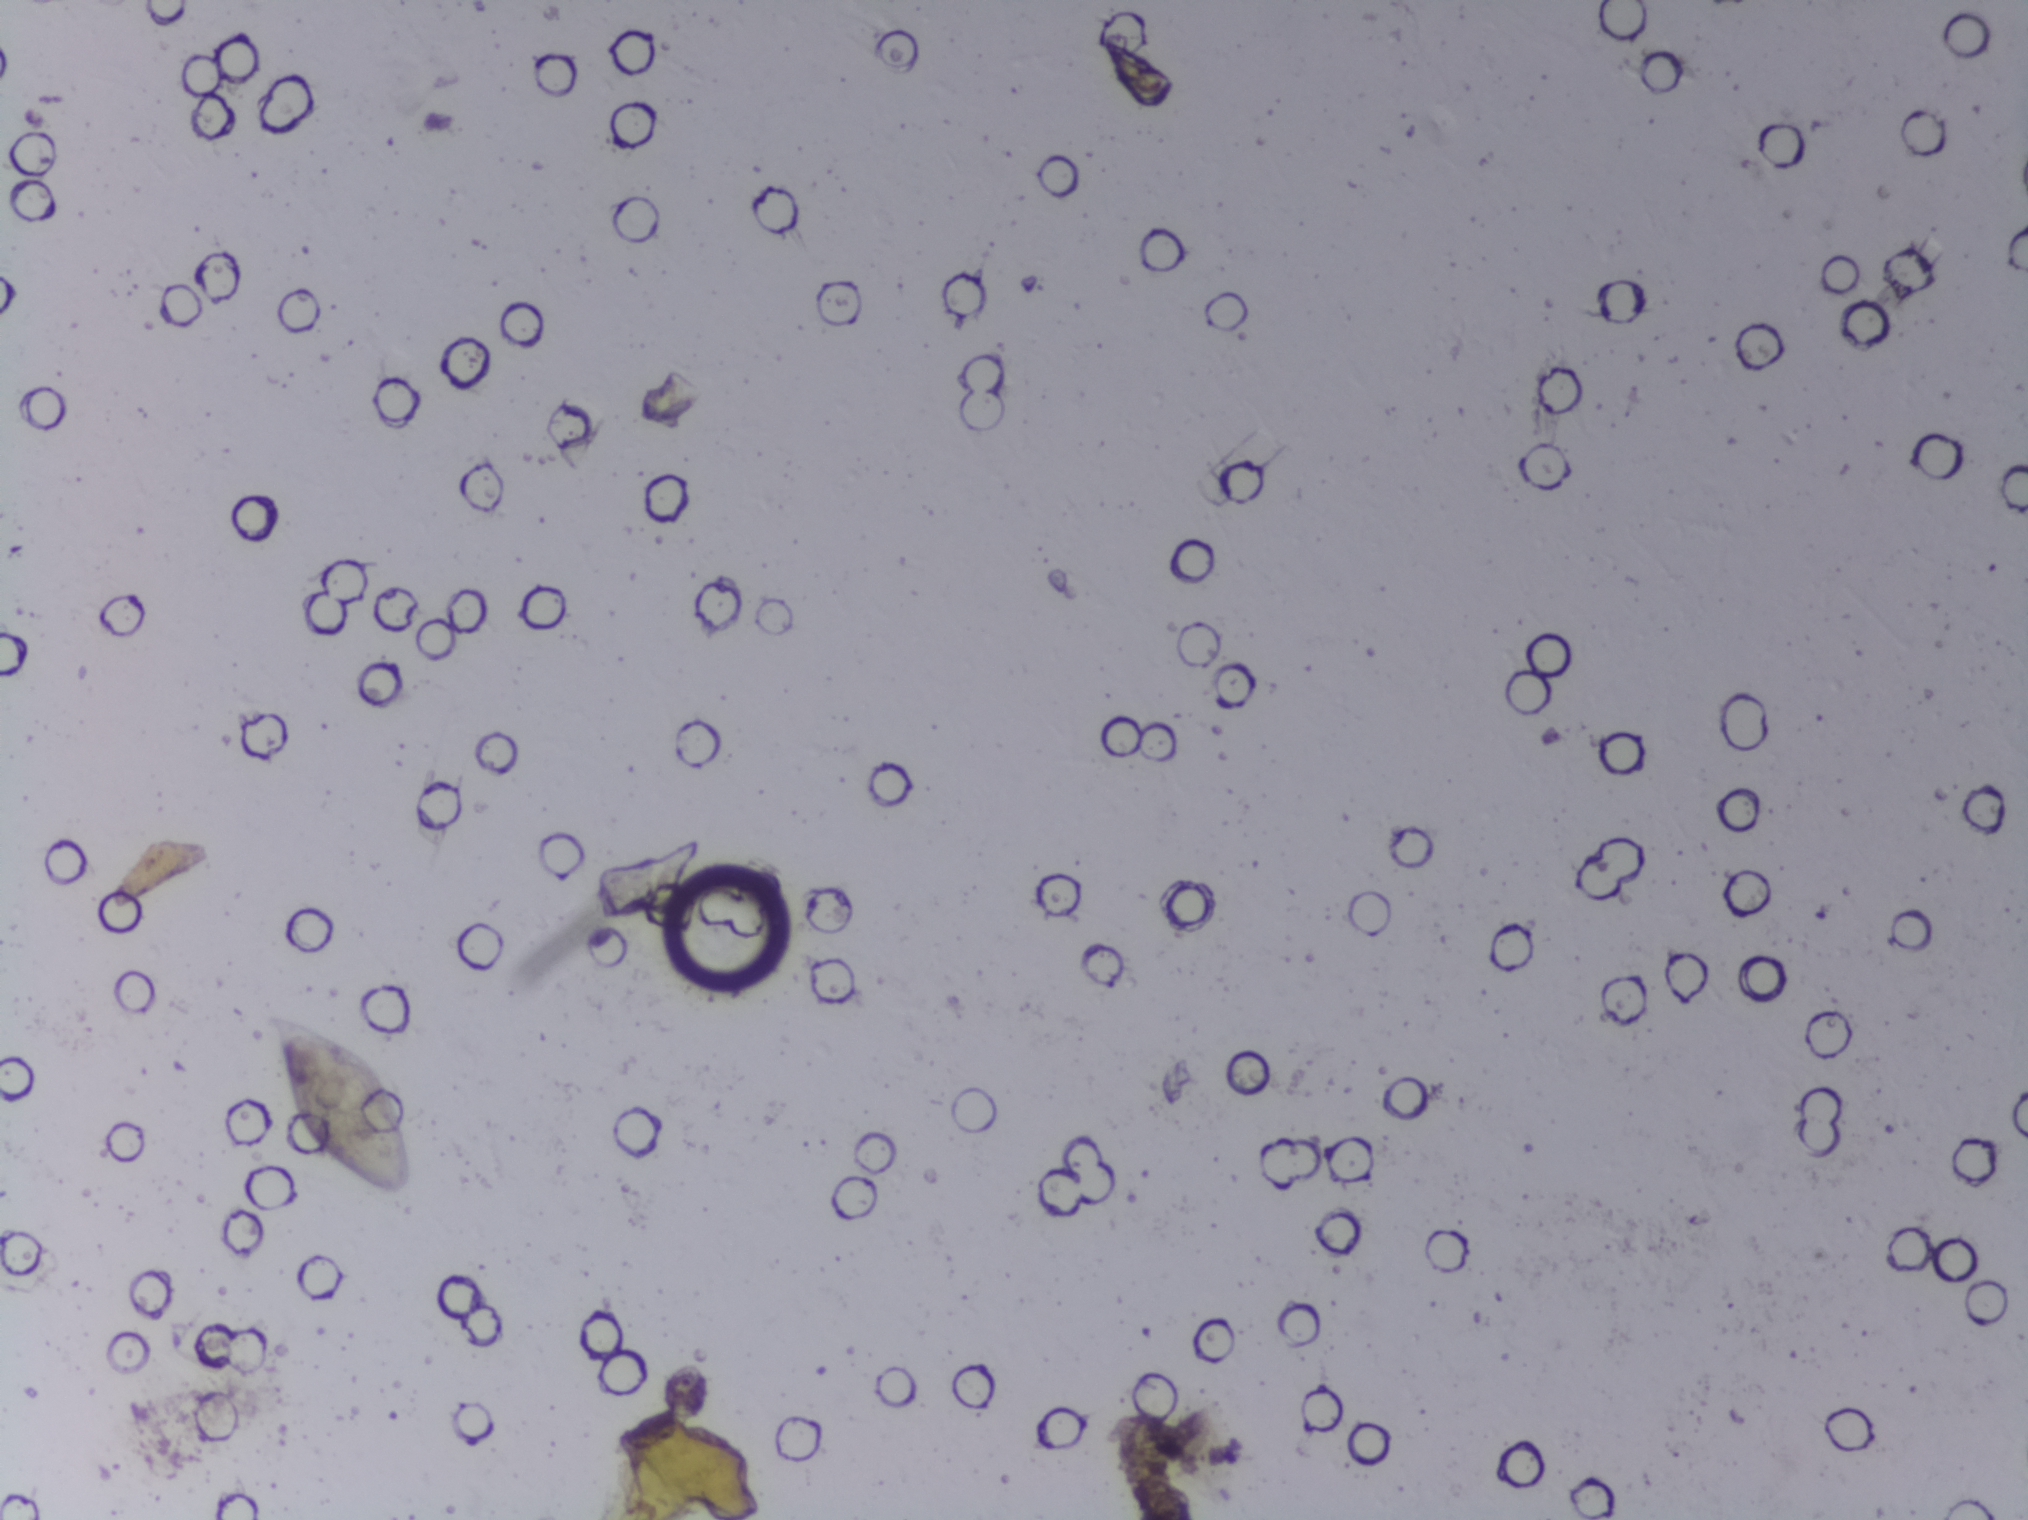
Urine filter membrane photographed through a 4× microscope objective. The field of view is about 1.5 mm × 1.1 mm.
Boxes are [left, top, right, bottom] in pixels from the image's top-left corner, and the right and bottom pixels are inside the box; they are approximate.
{"schistosoma_egg_areas_xyxy_px": [[266, 1012, 417, 1204]]}
A single outlined area may contain several eggs.